Urine filter membrane photographed through a 4× microscope objective. The field of view is about 1.5 mm × 1.1 mm.
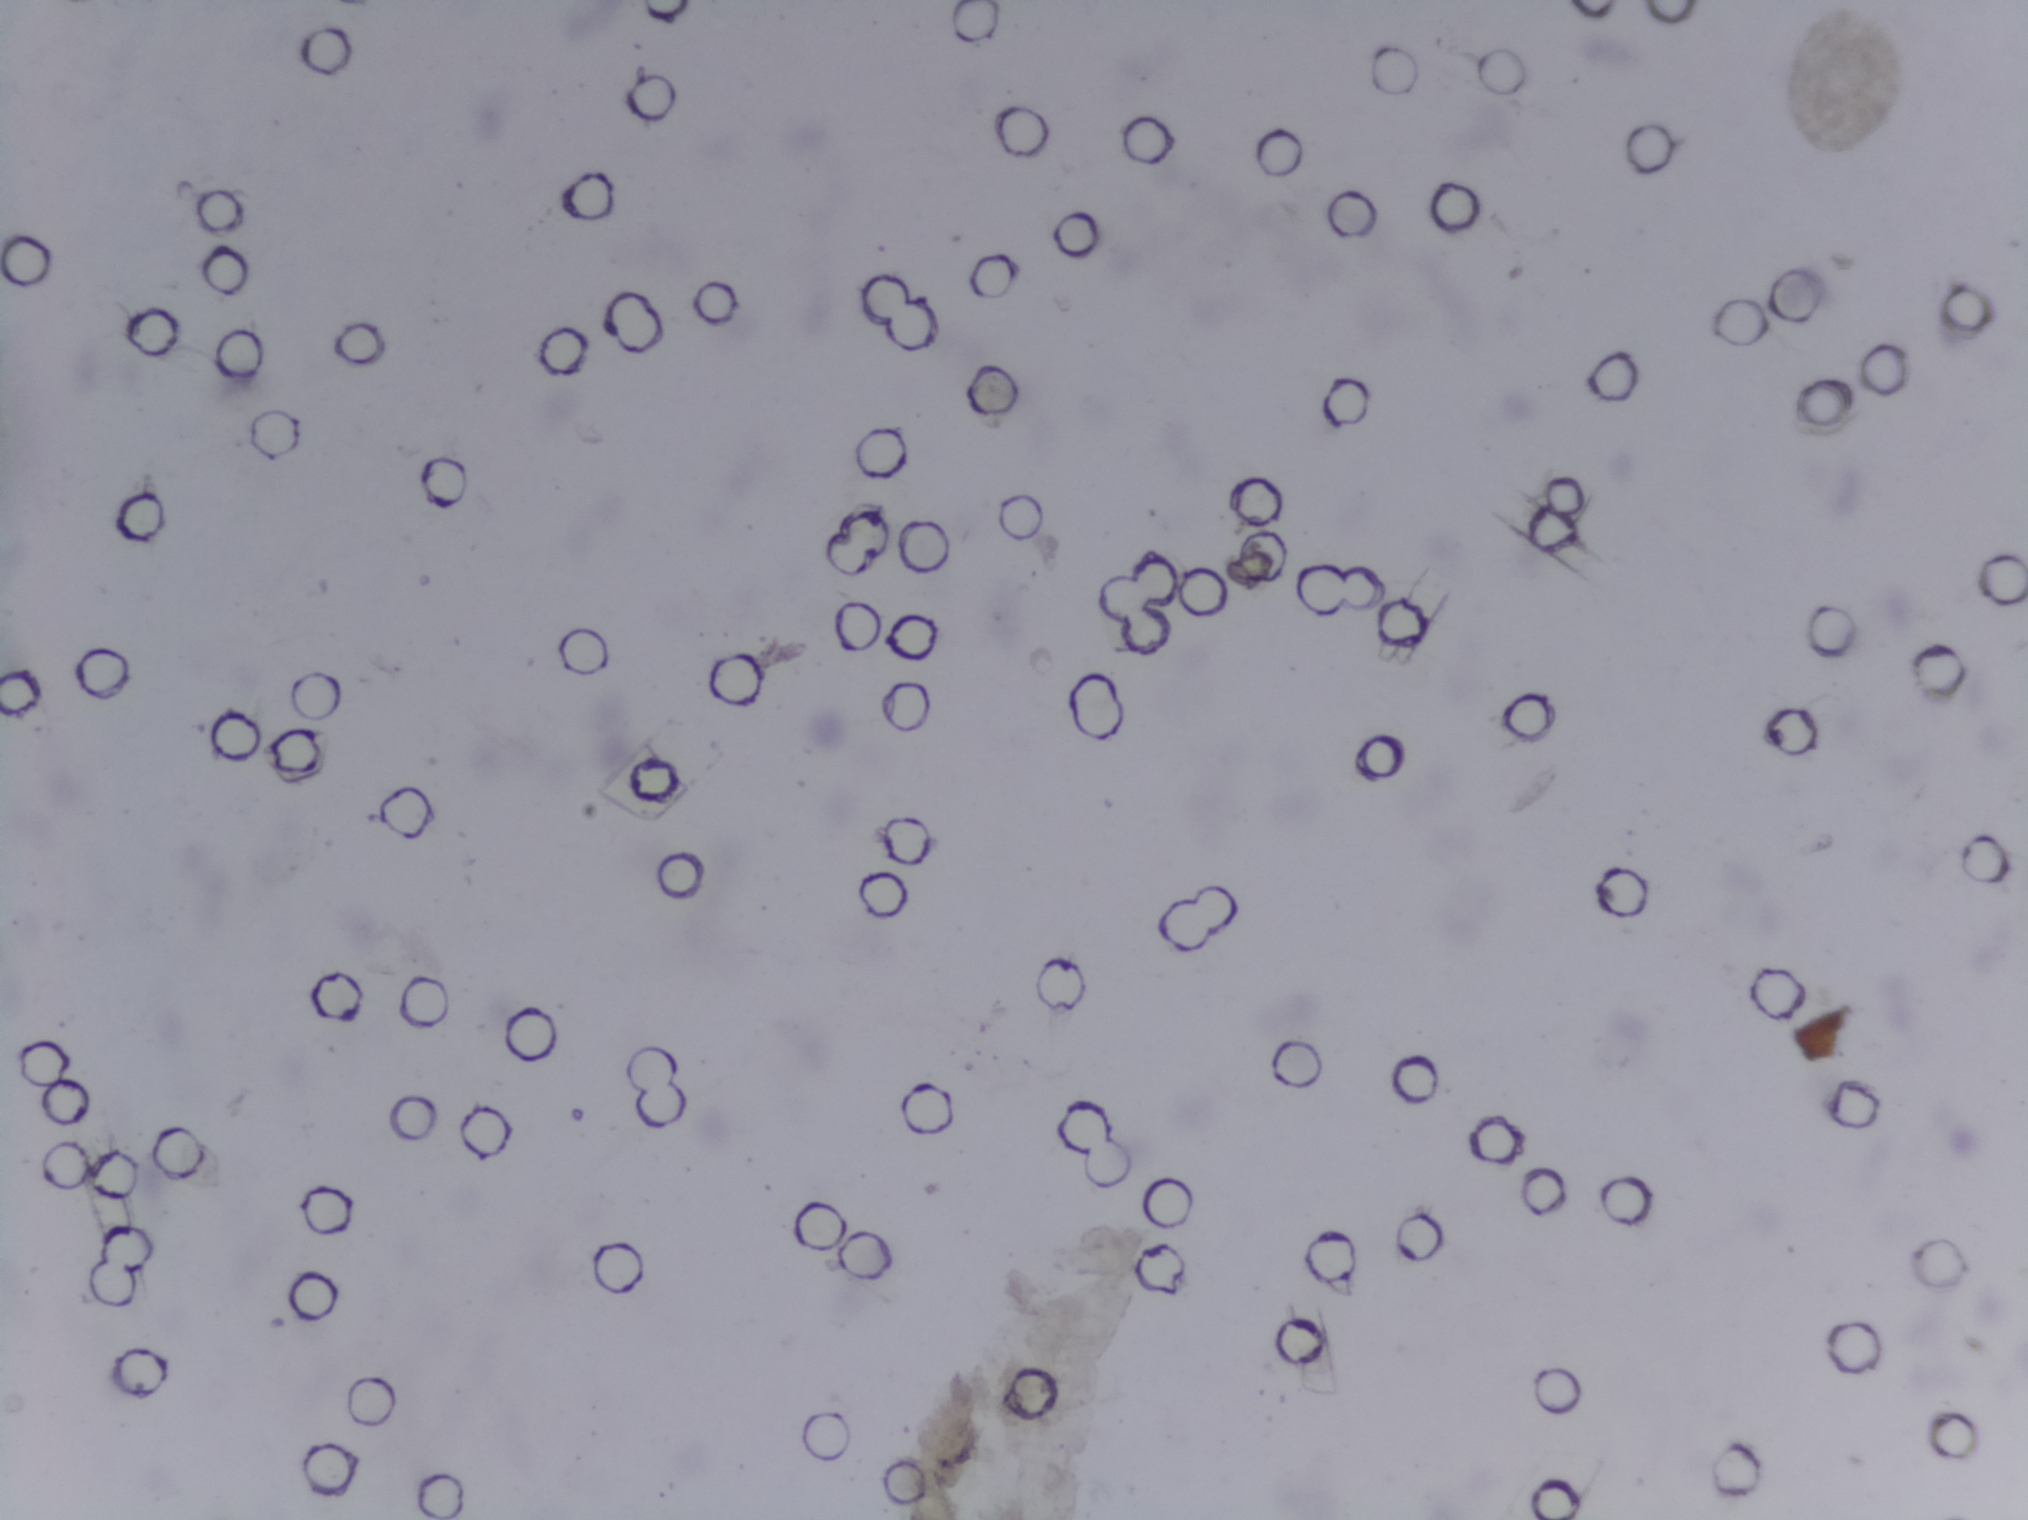
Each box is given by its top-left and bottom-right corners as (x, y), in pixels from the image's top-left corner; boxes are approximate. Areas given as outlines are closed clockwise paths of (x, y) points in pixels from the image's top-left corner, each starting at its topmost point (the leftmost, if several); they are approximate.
No area of this image was outlined as a Schistosoma egg.